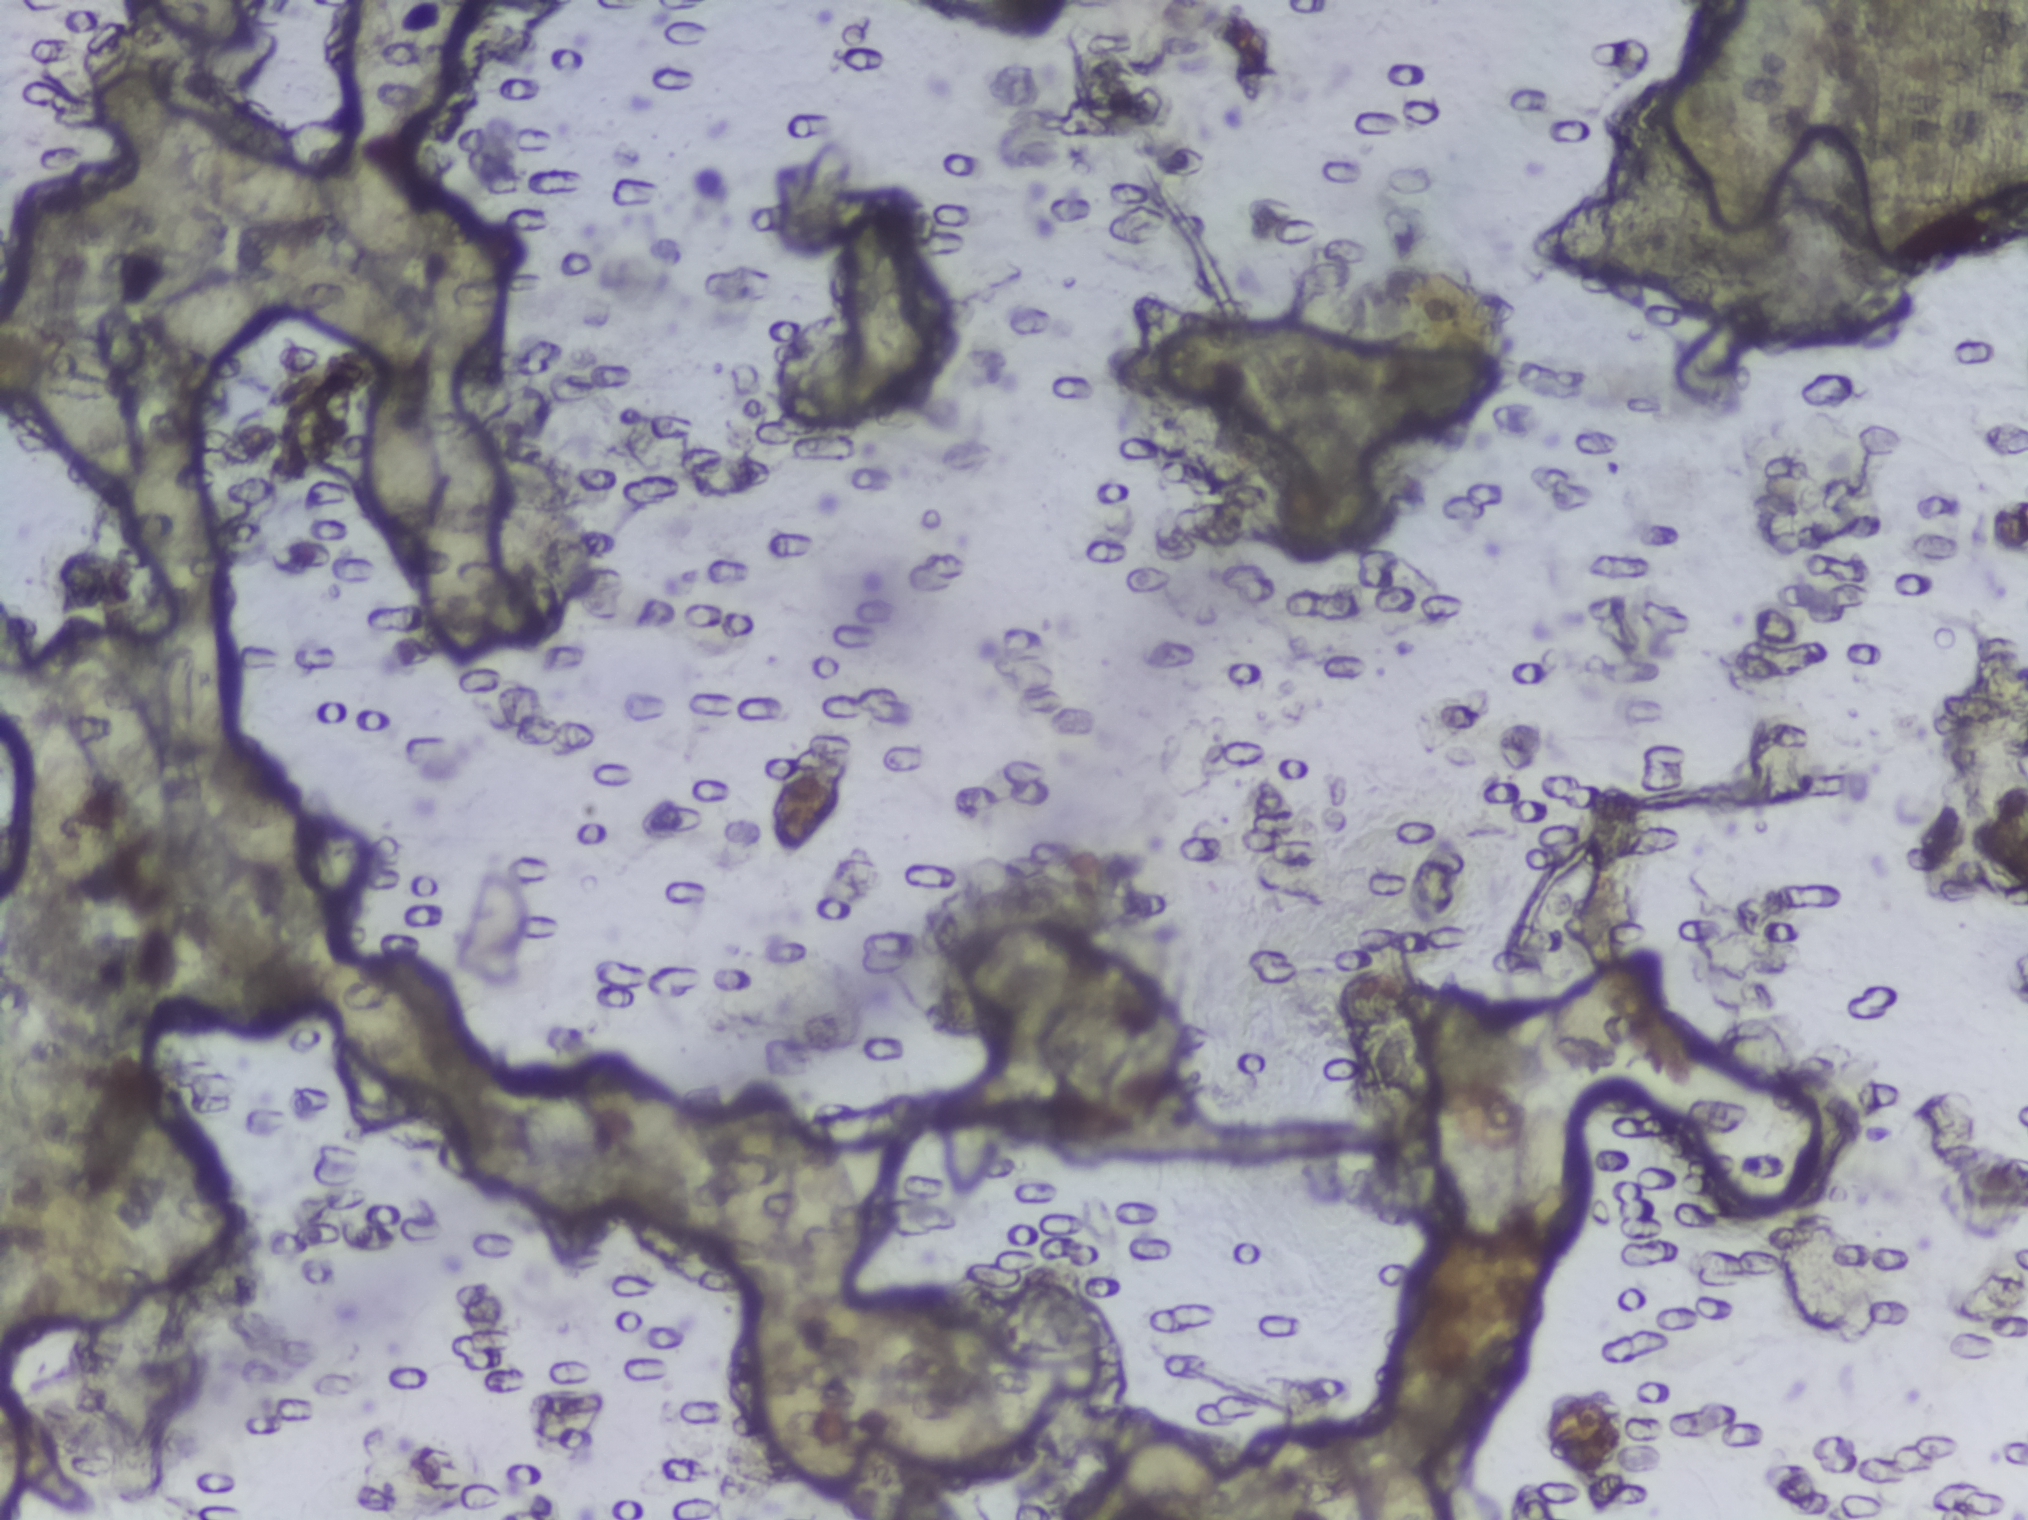
Photograph from an automated digital microscope: urine filter membrane, 4× objective. The image covers about 1.5 × 1.1 mm of the membrane.
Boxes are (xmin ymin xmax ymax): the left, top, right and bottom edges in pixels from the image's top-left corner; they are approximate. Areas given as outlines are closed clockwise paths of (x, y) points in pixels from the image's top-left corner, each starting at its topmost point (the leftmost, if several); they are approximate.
Findings: 12 areas outlined as Schistosoma eggs. Locations: box (xmin=29 ymin=647 xmax=174 ymax=901); box (xmin=59 ymin=1193 xmax=247 ymax=1292); box (xmin=145 ymin=0 xmax=256 ymax=50) (reaching the top edge of the frame); box (xmin=138 ymin=262 xmax=308 ymax=367); box (xmin=171 ymin=138 xmax=431 ymax=280); box (xmin=360 ymin=368 xmax=501 ymax=664); box (xmin=425 ymin=211 xmax=500 ymax=363); outline (600, 1054), (624, 1060), (673, 1091), (709, 1143), (736, 1085), (758, 1075), (781, 1085), (801, 1117), (821, 1117), (848, 1155), (861, 1197), (853, 1285), (905, 1285), (938, 1295), (950, 1282), (1020, 1271), (1039, 1261), (1111, 1310), (1121, 1326), (1121, 1350), (1085, 1398), (1066, 1395), (1043, 1376), (990, 1355), (954, 1378), (918, 1386), (879, 1386), (846, 1371), (863, 1474), (851, 1499), (827, 1499), (780, 1453), (762, 1422), (756, 1334), (770, 1308), (789, 1309), (797, 1296), (775, 1259), (759, 1270), (733, 1260), (707, 1188), (686, 1186), (631, 1157), (590, 1125), (578, 1098), (579, 1069), (603, 1061) (a cluster of eggs); box (xmin=861 ymin=1394 xmax=1037 ymax=1488); box (xmin=1362 ymin=1447 xmax=1447 ymax=1519) (reaching the bottom edge of the frame); box (xmin=1511 ymin=1095 xmax=1586 ymax=1258); box (xmin=1543 ymin=951 xmax=1656 ymax=1070). A single outlined area may contain several eggs.